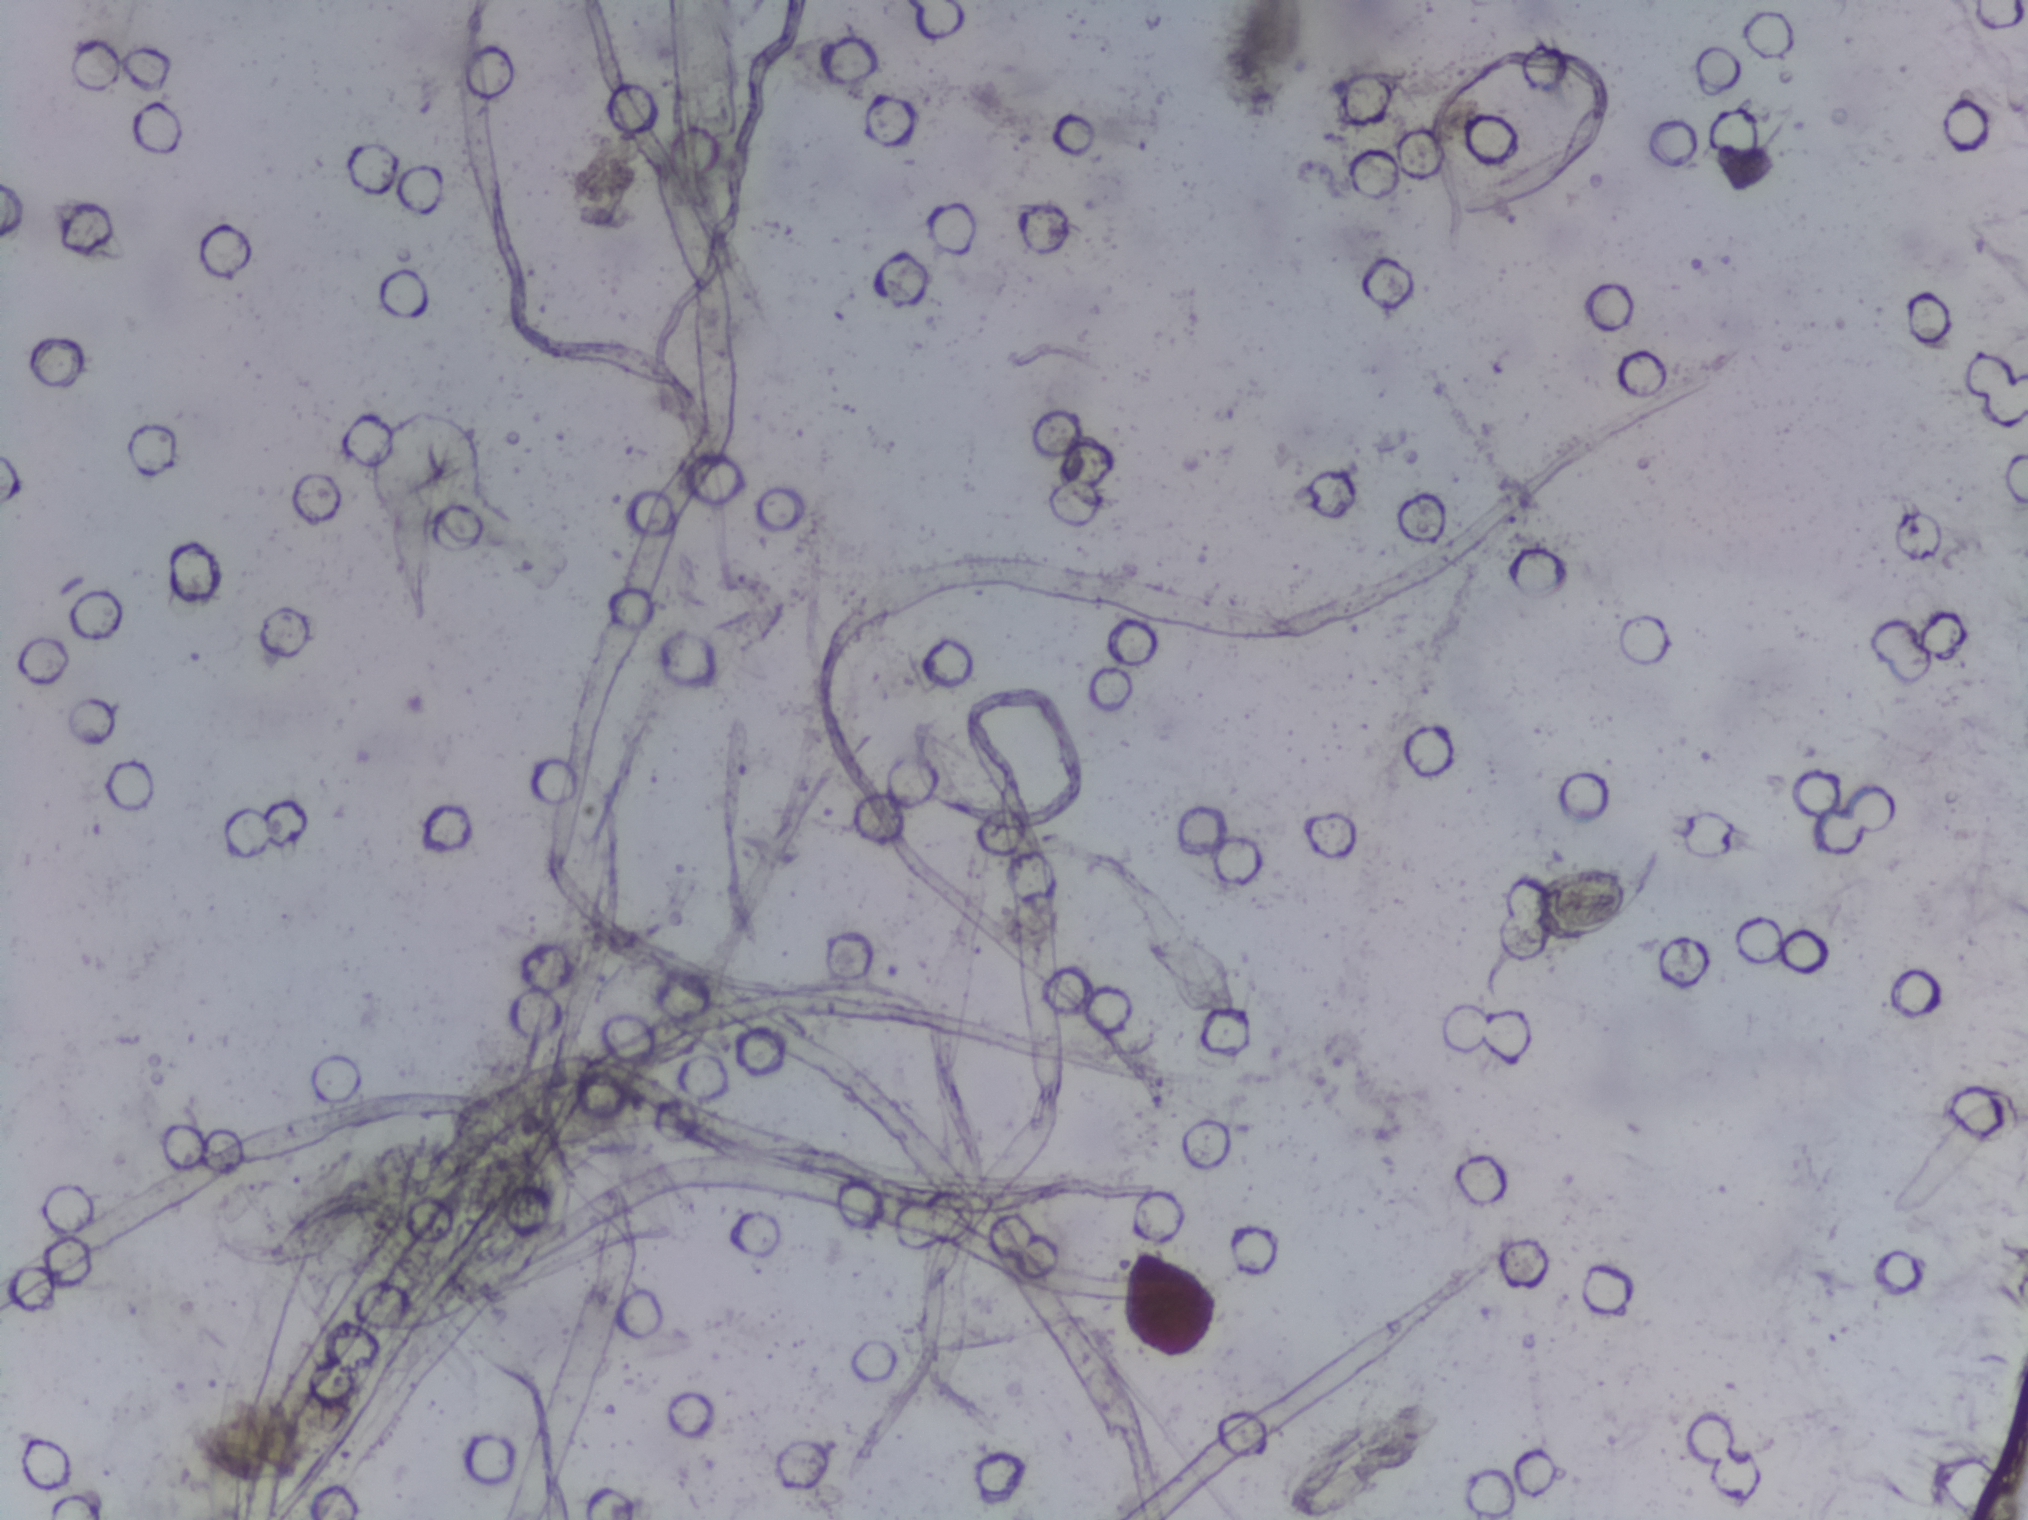
Urine filtration membrane under a 4× objective, photographed by an automated digital microscope.
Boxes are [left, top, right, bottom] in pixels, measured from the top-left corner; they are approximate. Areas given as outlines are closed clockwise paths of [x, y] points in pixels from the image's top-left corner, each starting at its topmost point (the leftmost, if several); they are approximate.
Schistosoma eggs: none outlined.